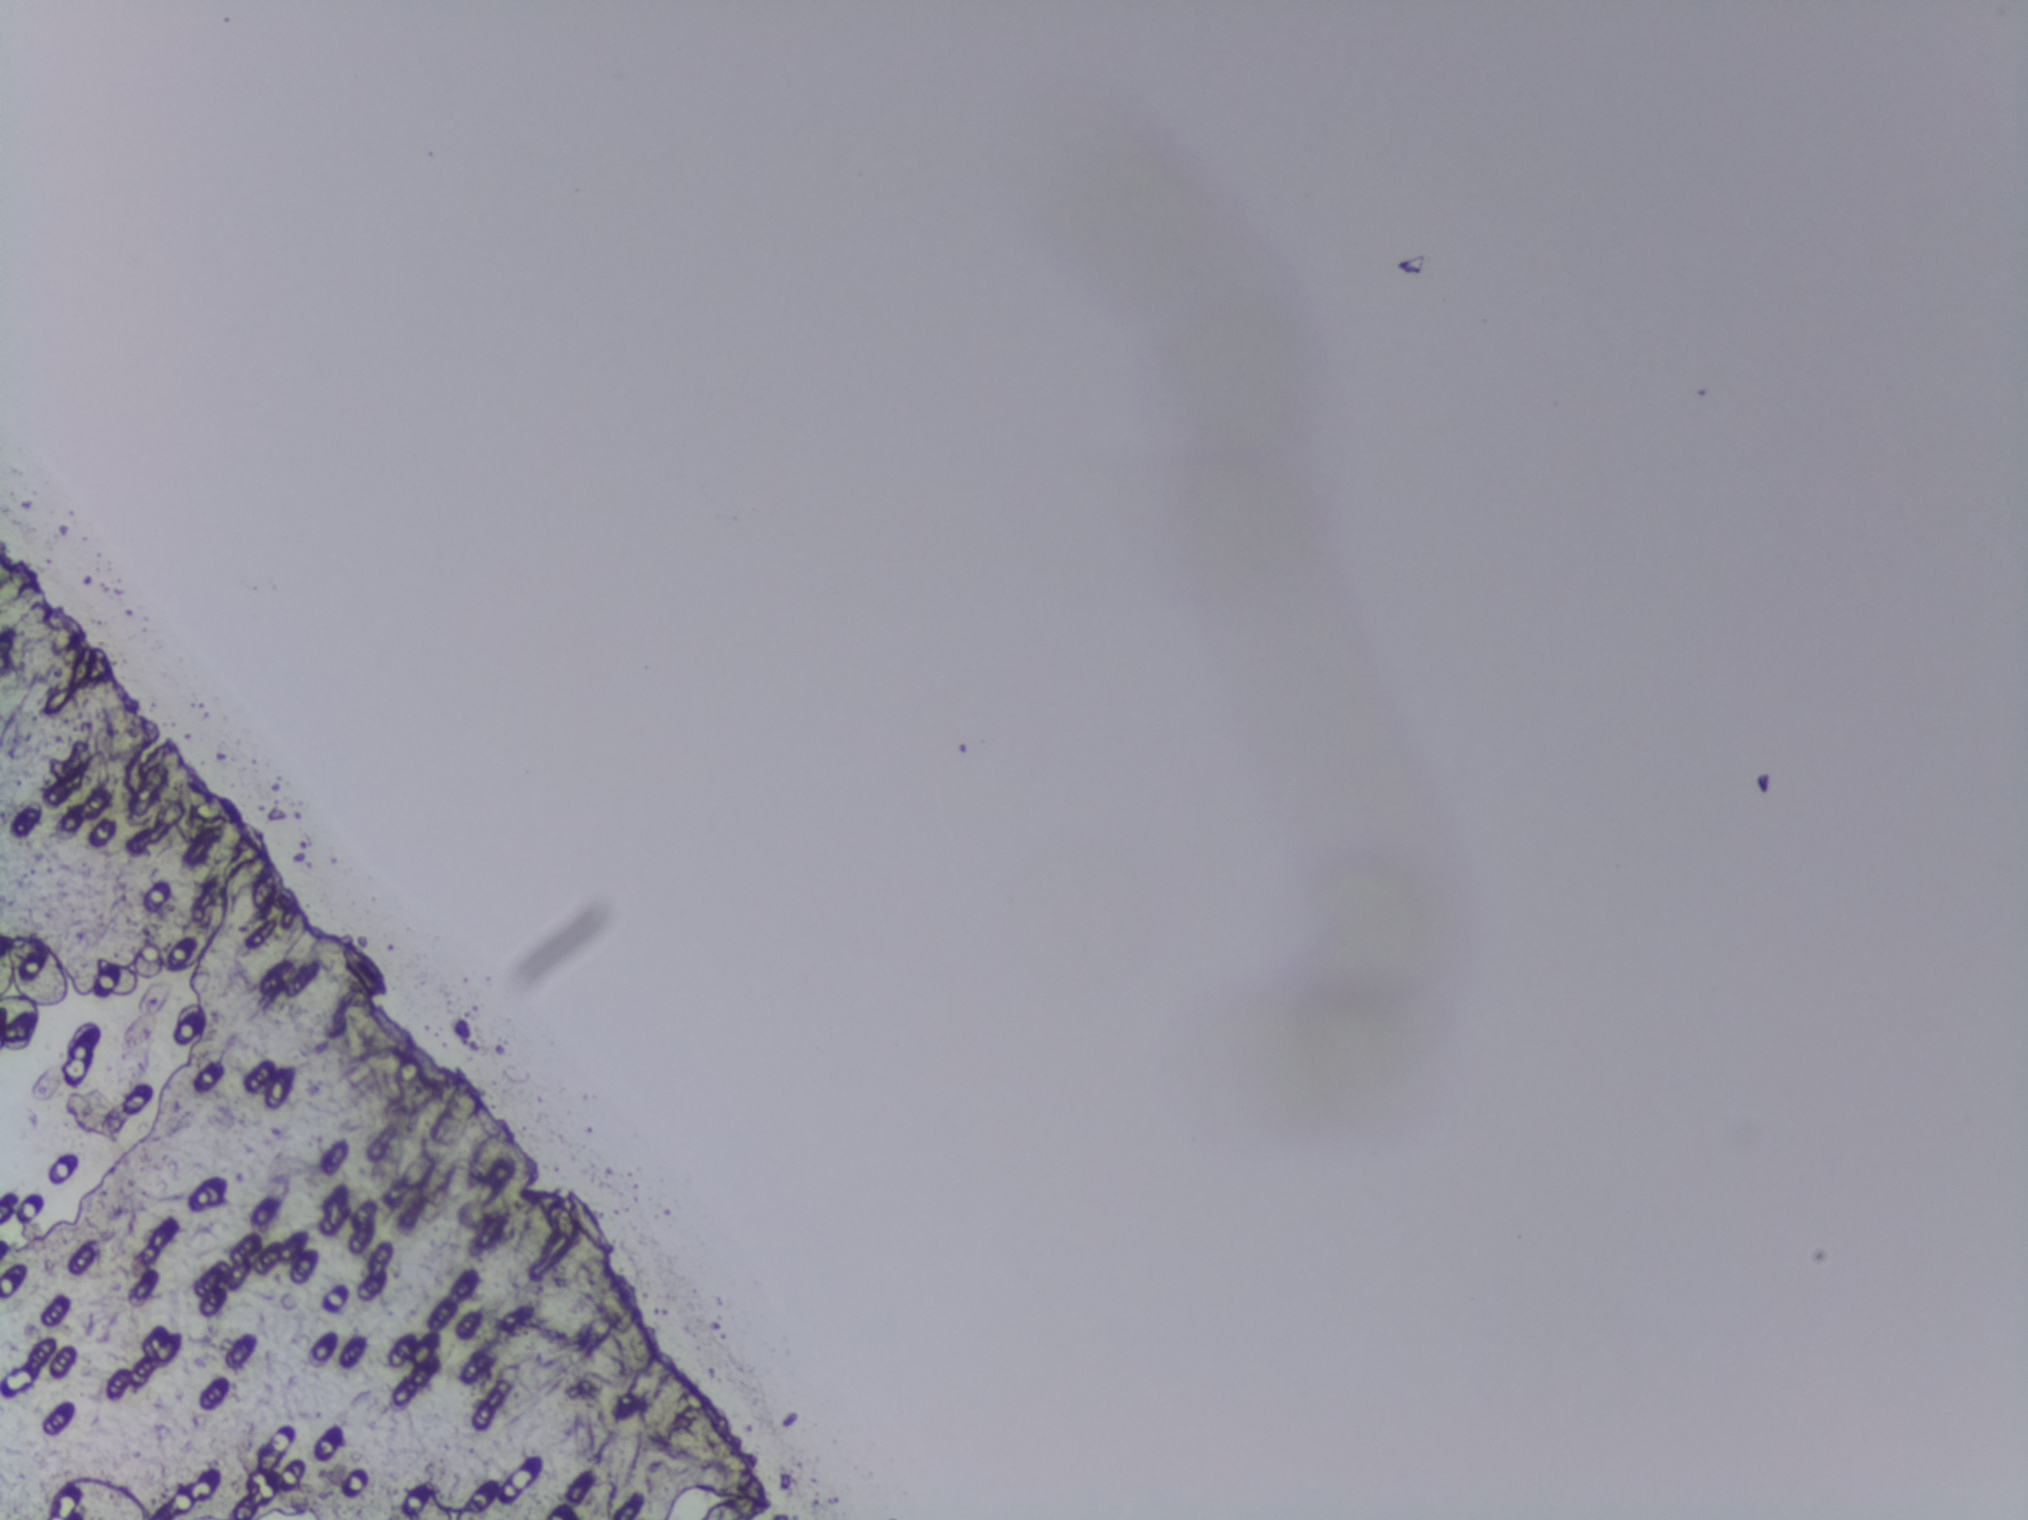
Urine filter membrane photographed through a 4× microscope objective. The field of view is about 1.5 mm × 1.1 mm.
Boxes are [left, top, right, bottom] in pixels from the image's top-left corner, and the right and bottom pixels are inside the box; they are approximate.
Schistosoma eggs: none outlined.